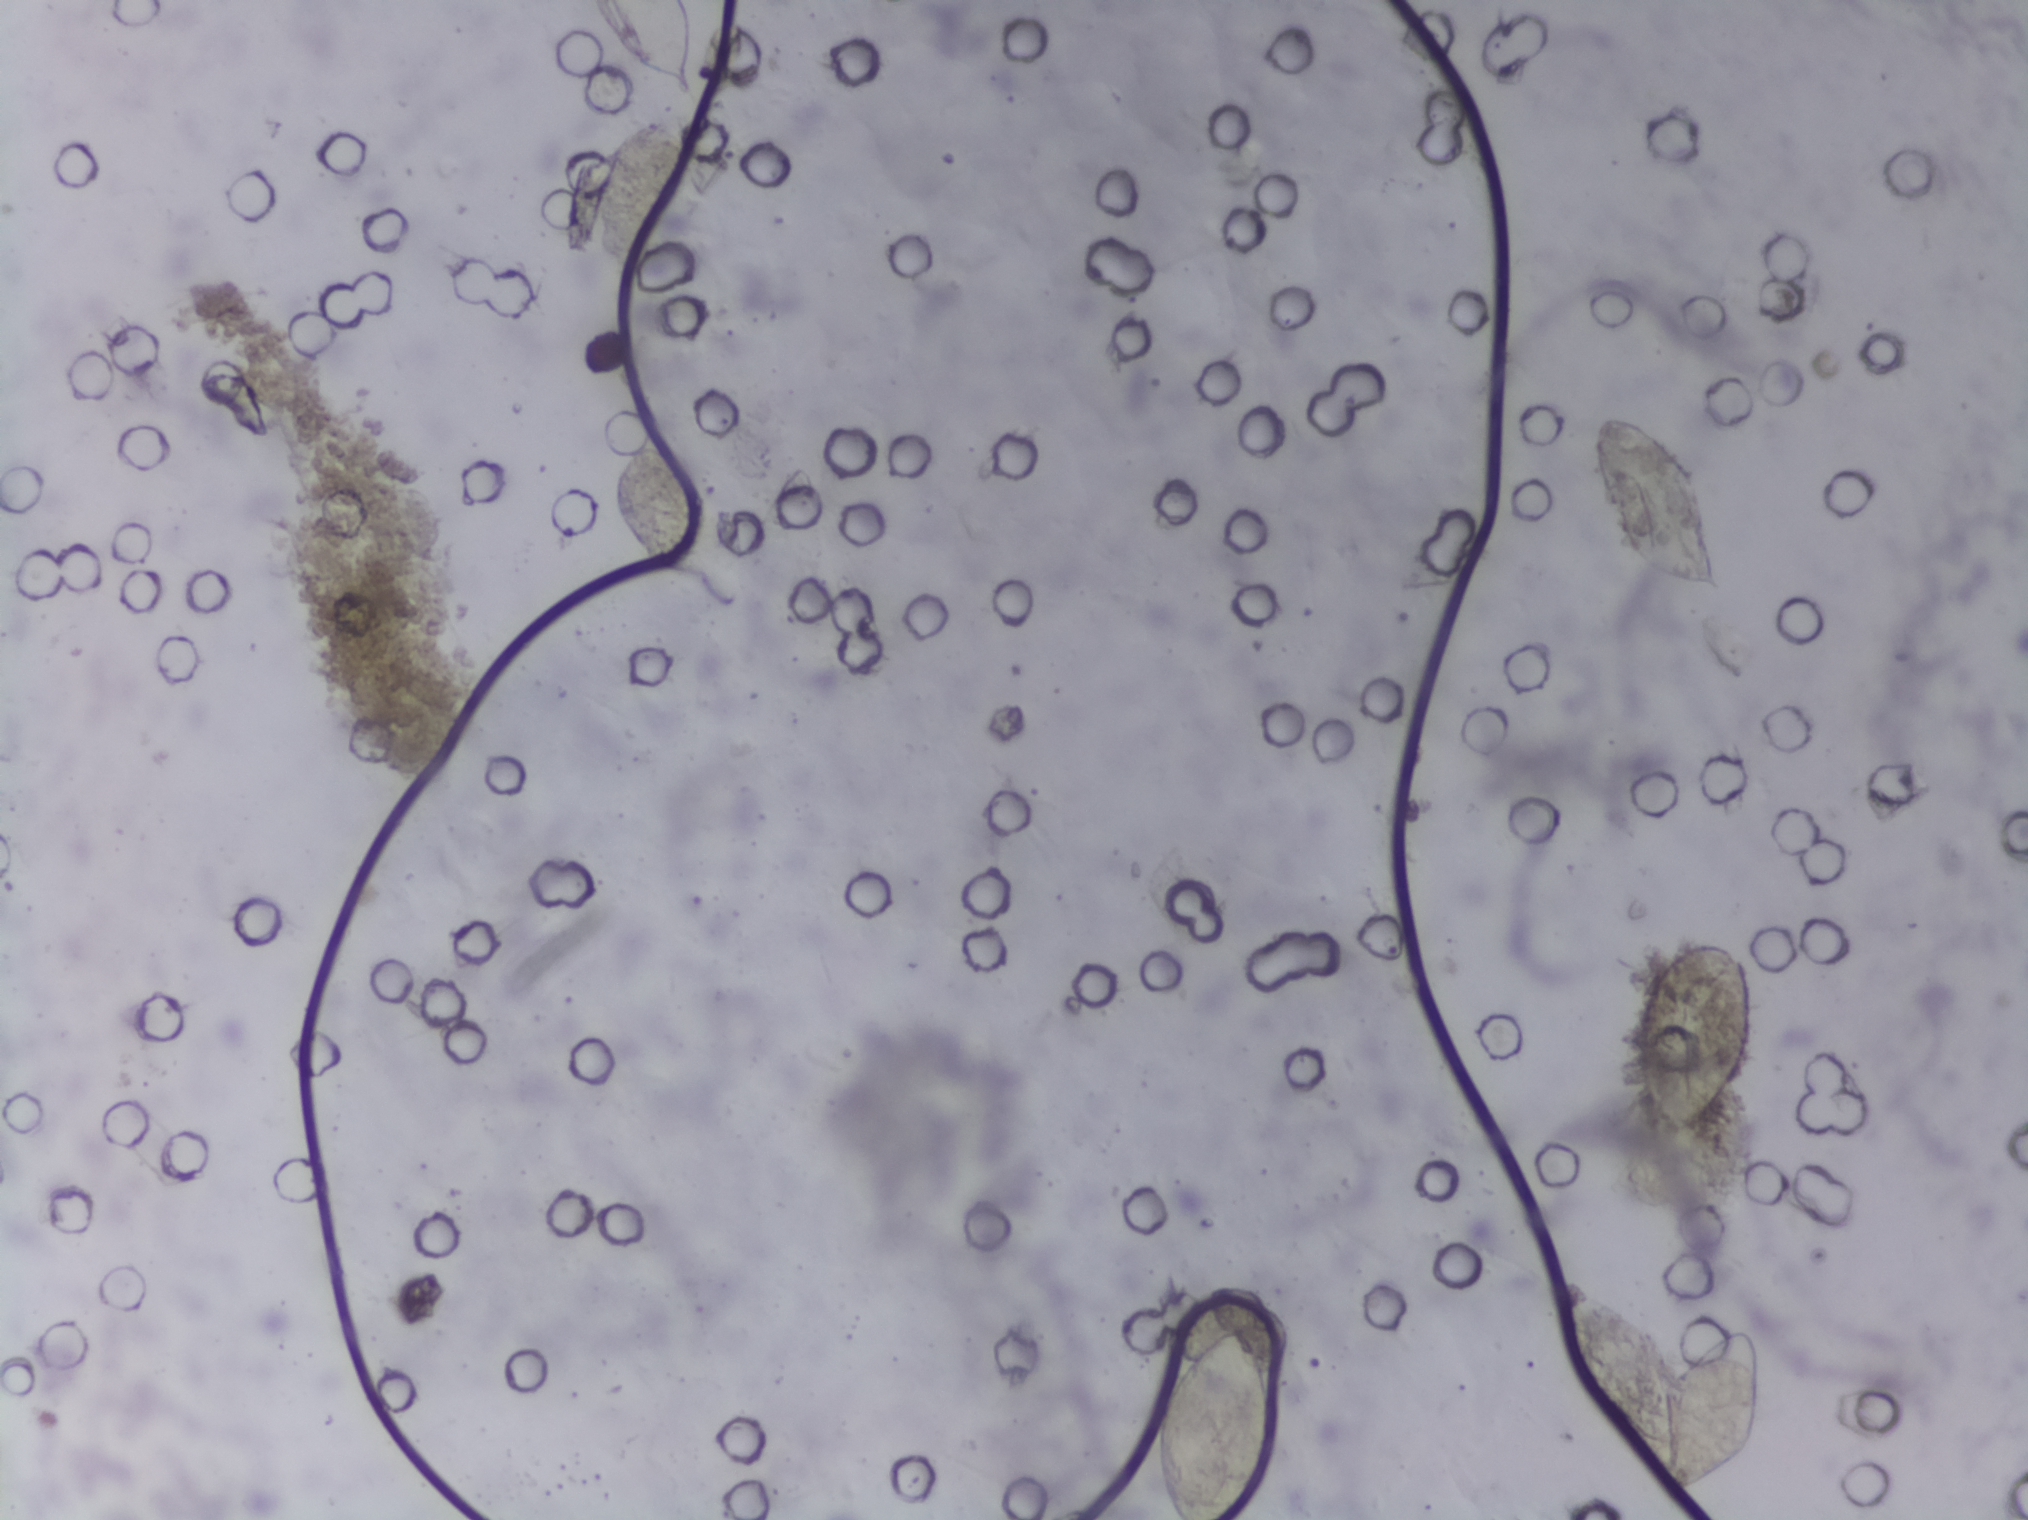
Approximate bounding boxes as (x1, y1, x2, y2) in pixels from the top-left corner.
Findings: five areas outlined as Schistosoma eggs. Locations, left to right: (586, 0, 692, 97) (reaching the top edge of the frame); (1152, 1323, 1289, 1519) (reaching the bottom edge of the frame); (1571, 1285, 1769, 1492); (1591, 410, 1727, 603); (1628, 933, 1762, 1144). Marked pixels, not the boxes around them: about 2.9% of the image. Eggs that touch can end up inside the same outlined area.
Photograph from an automated digital microscope: urine filter membrane, 4× objective.